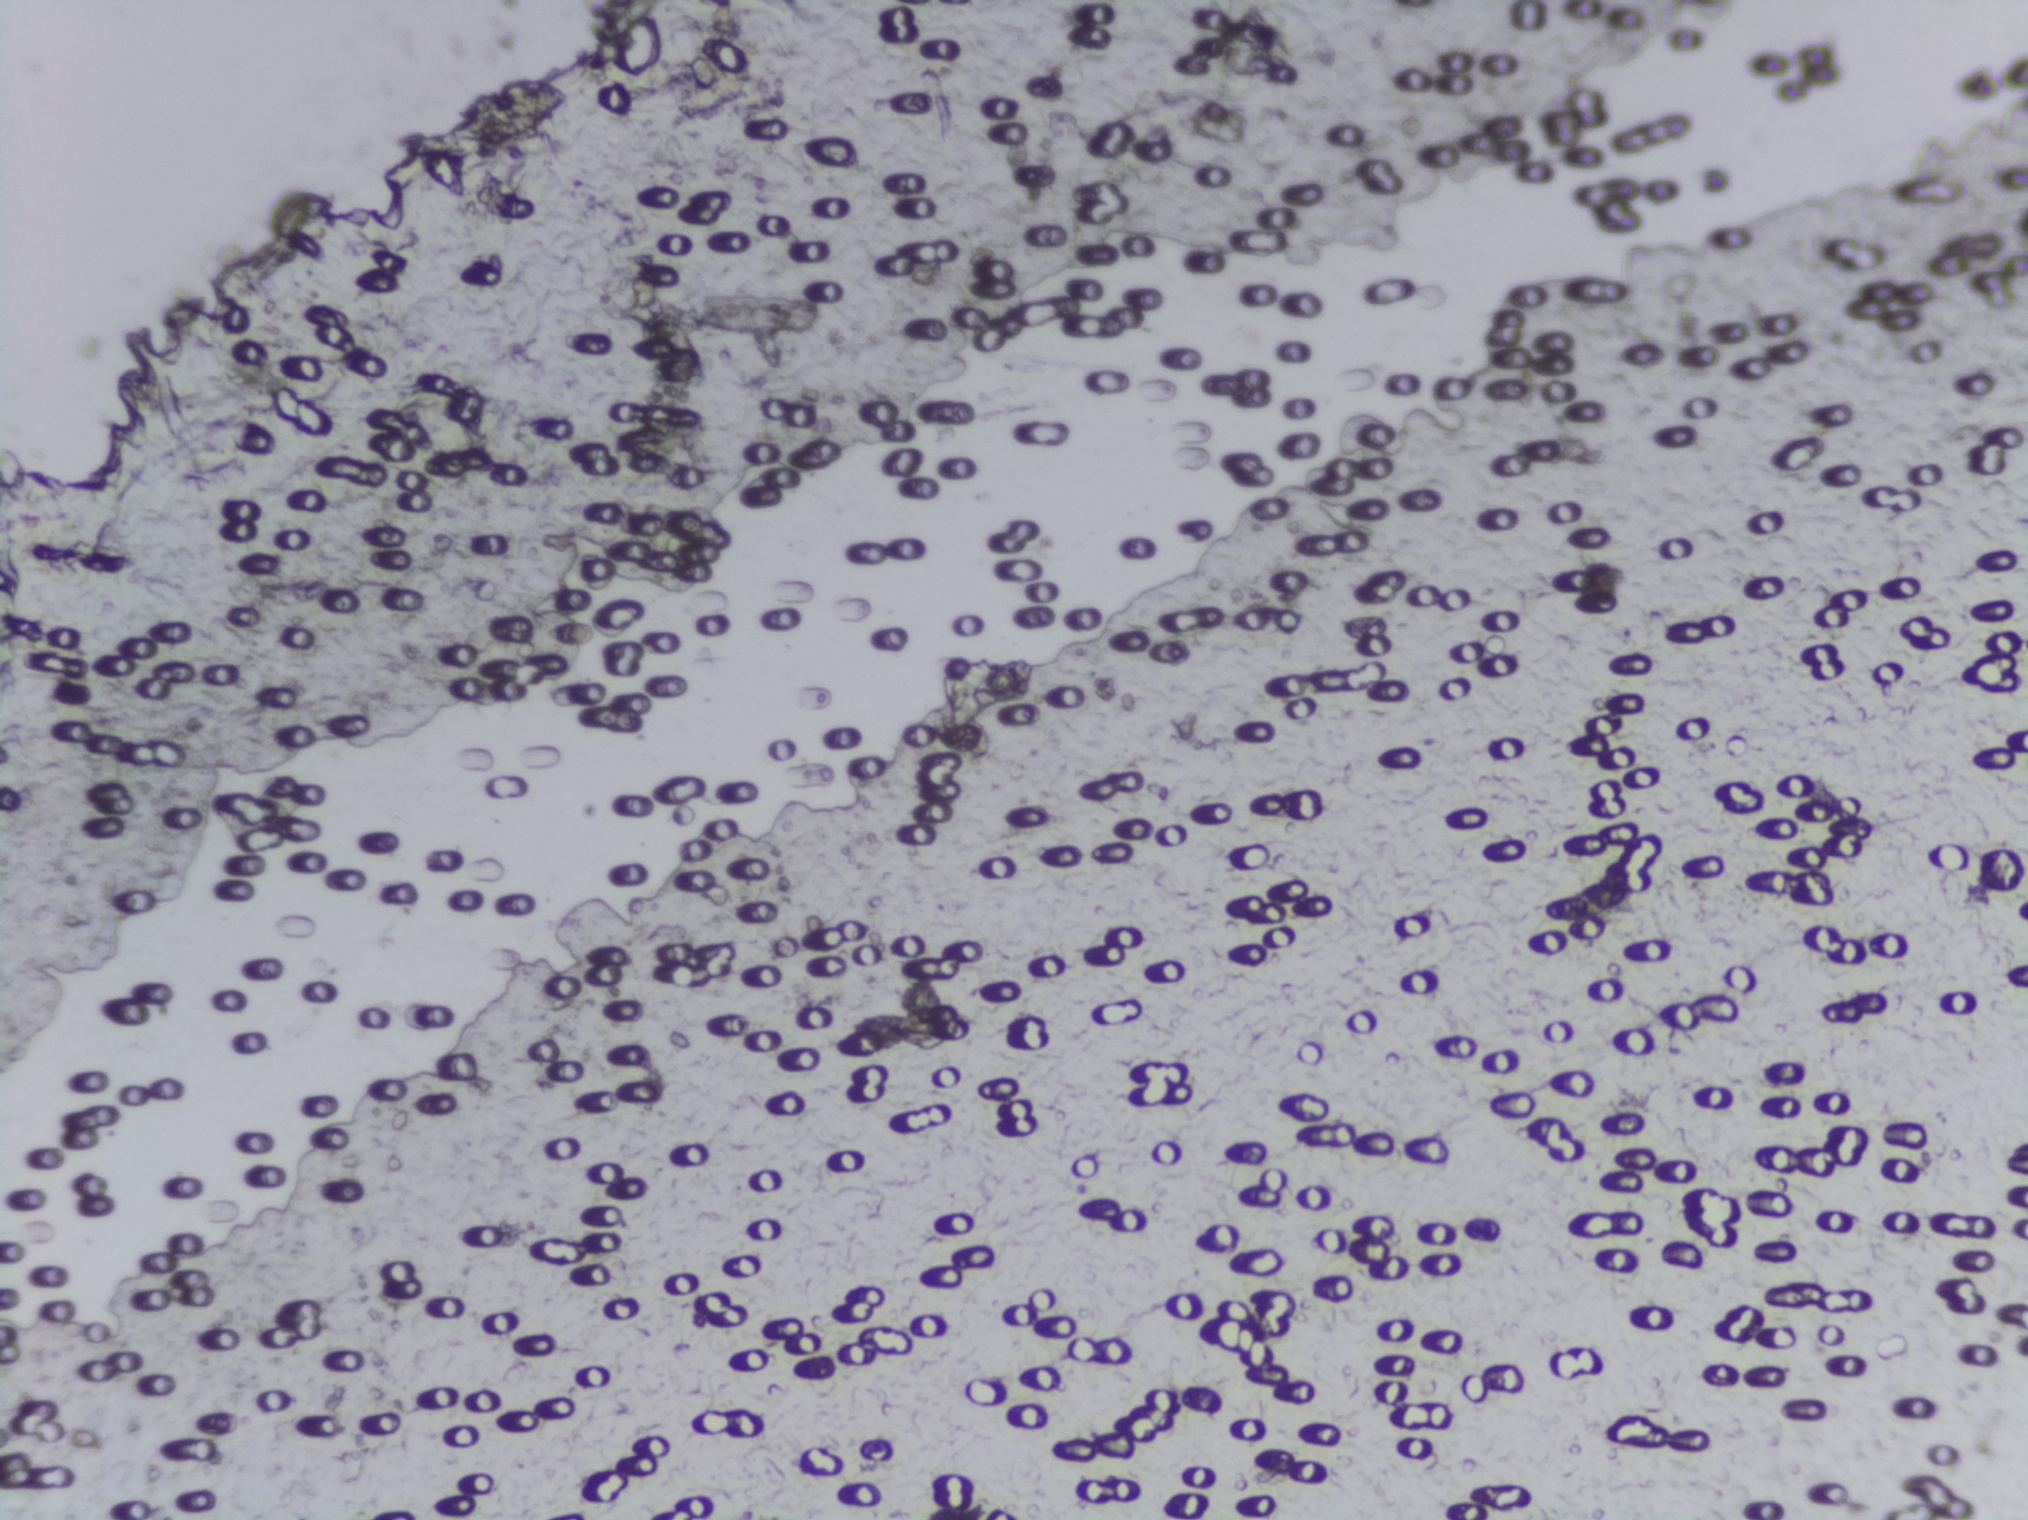
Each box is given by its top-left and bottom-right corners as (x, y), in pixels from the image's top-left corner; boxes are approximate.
Schistosoma eggs: none outlined.
Urine filtration membrane under a 4× objective, photographed by an automated digital microscope.